Urine filtration membrane under a 4× objective, photographed by an automated digital microscope.
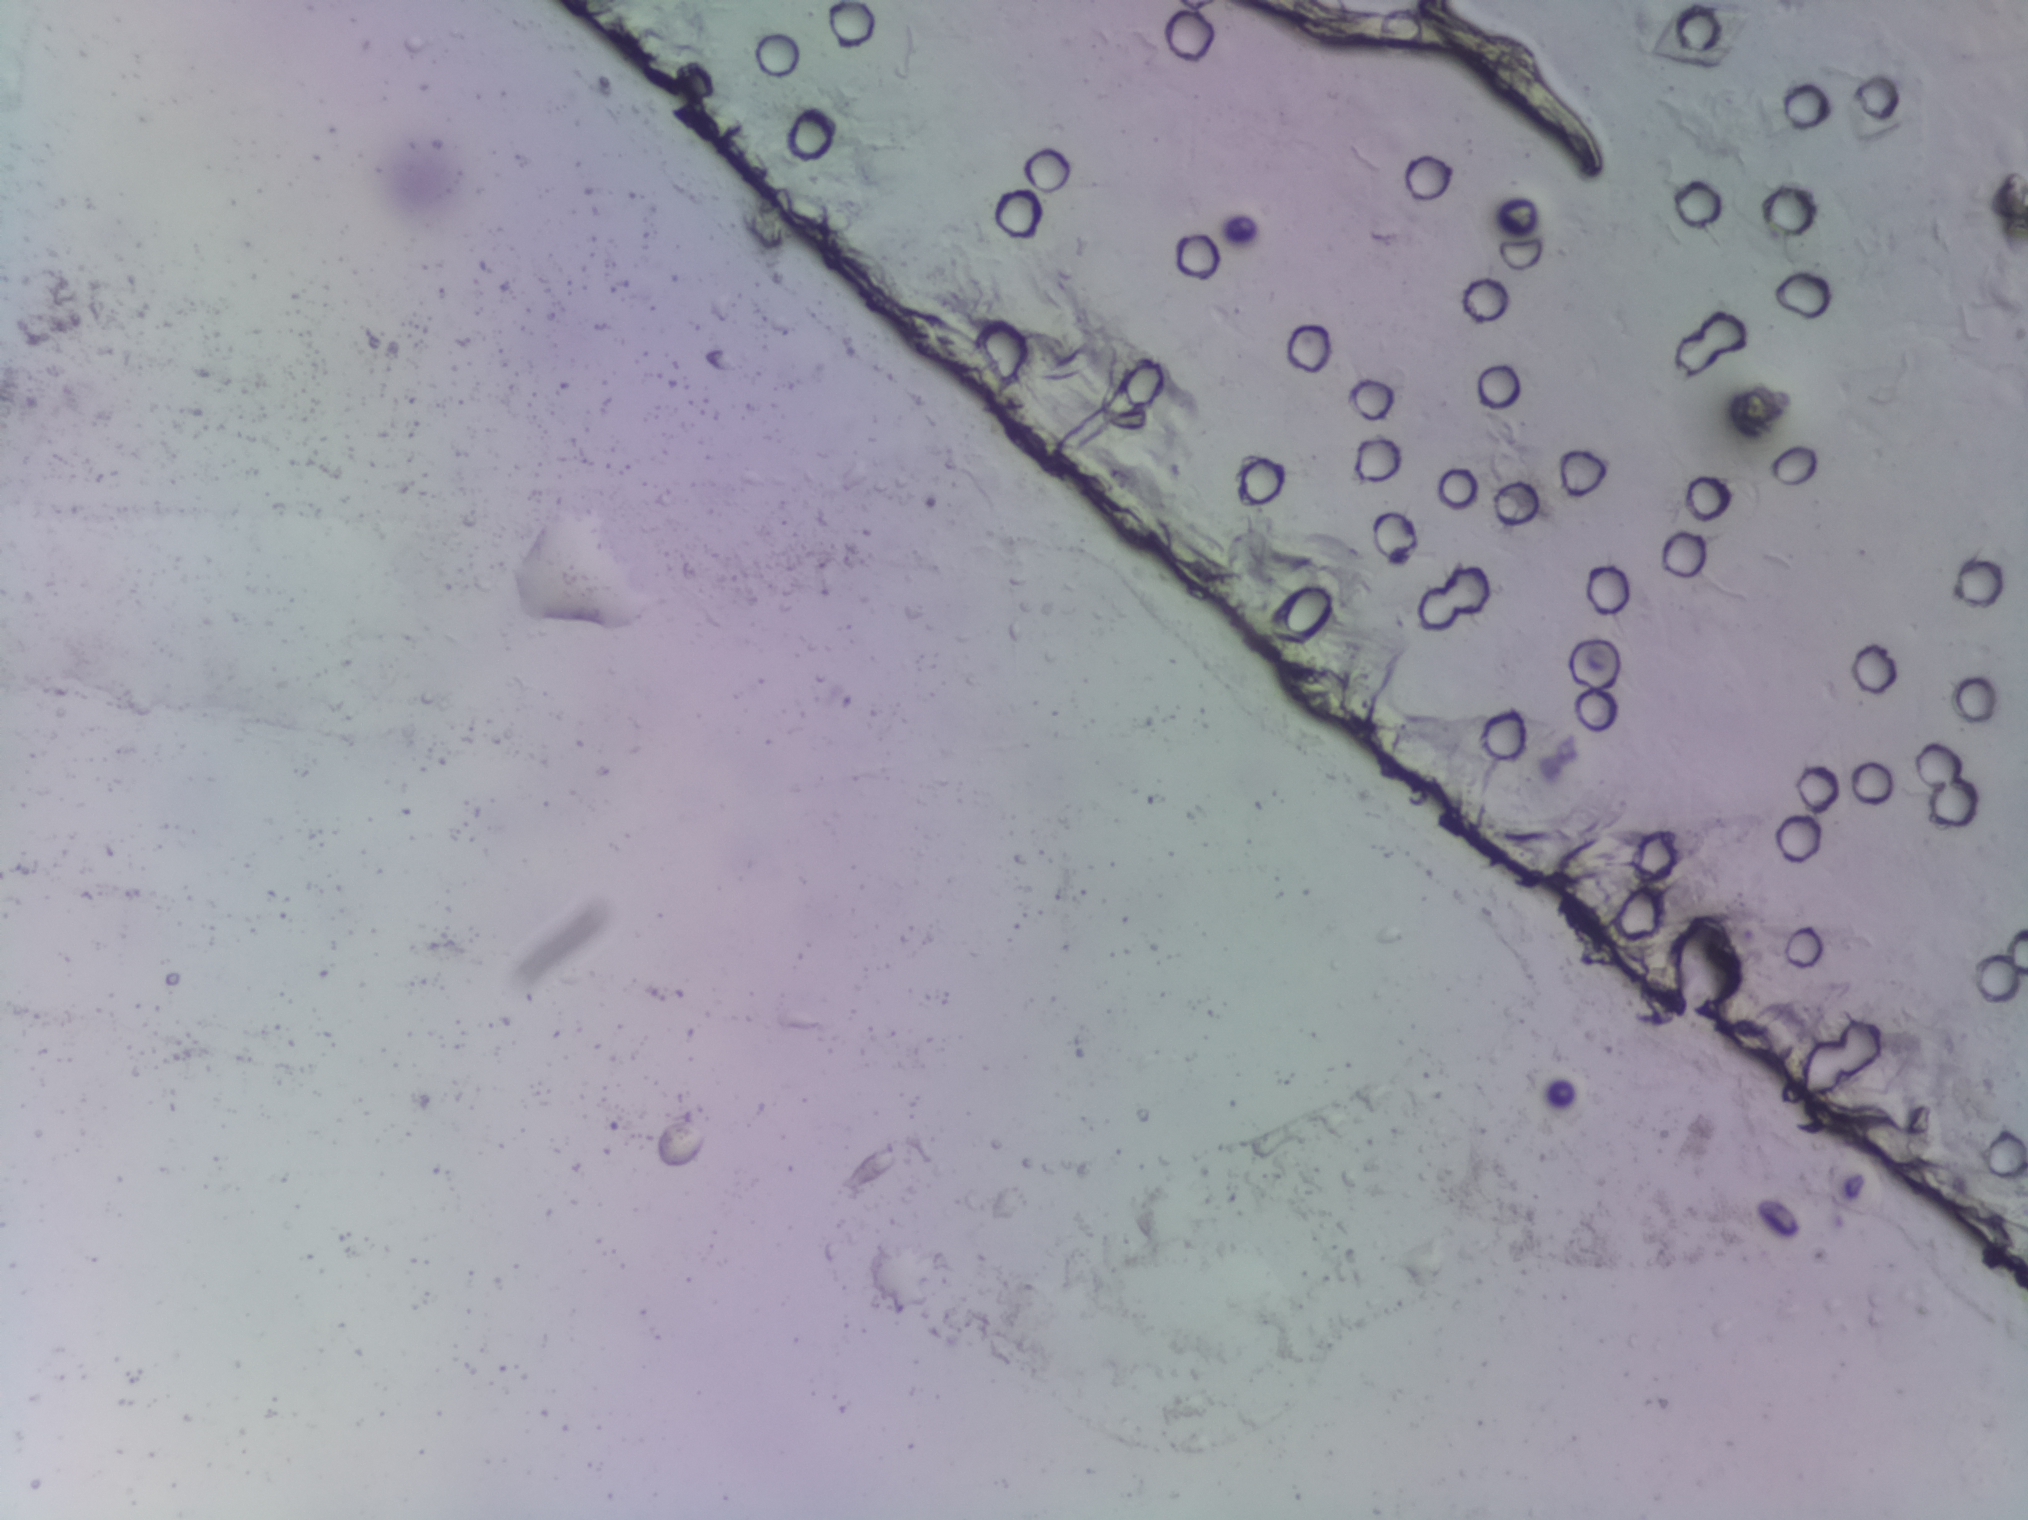
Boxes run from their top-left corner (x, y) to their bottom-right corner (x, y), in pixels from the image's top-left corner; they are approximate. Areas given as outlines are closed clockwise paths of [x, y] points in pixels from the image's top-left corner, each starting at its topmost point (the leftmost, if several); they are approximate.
Schistosoma eggs: none outlined.